Photograph from an automated digital microscope: urine filter membrane, 4× objective.
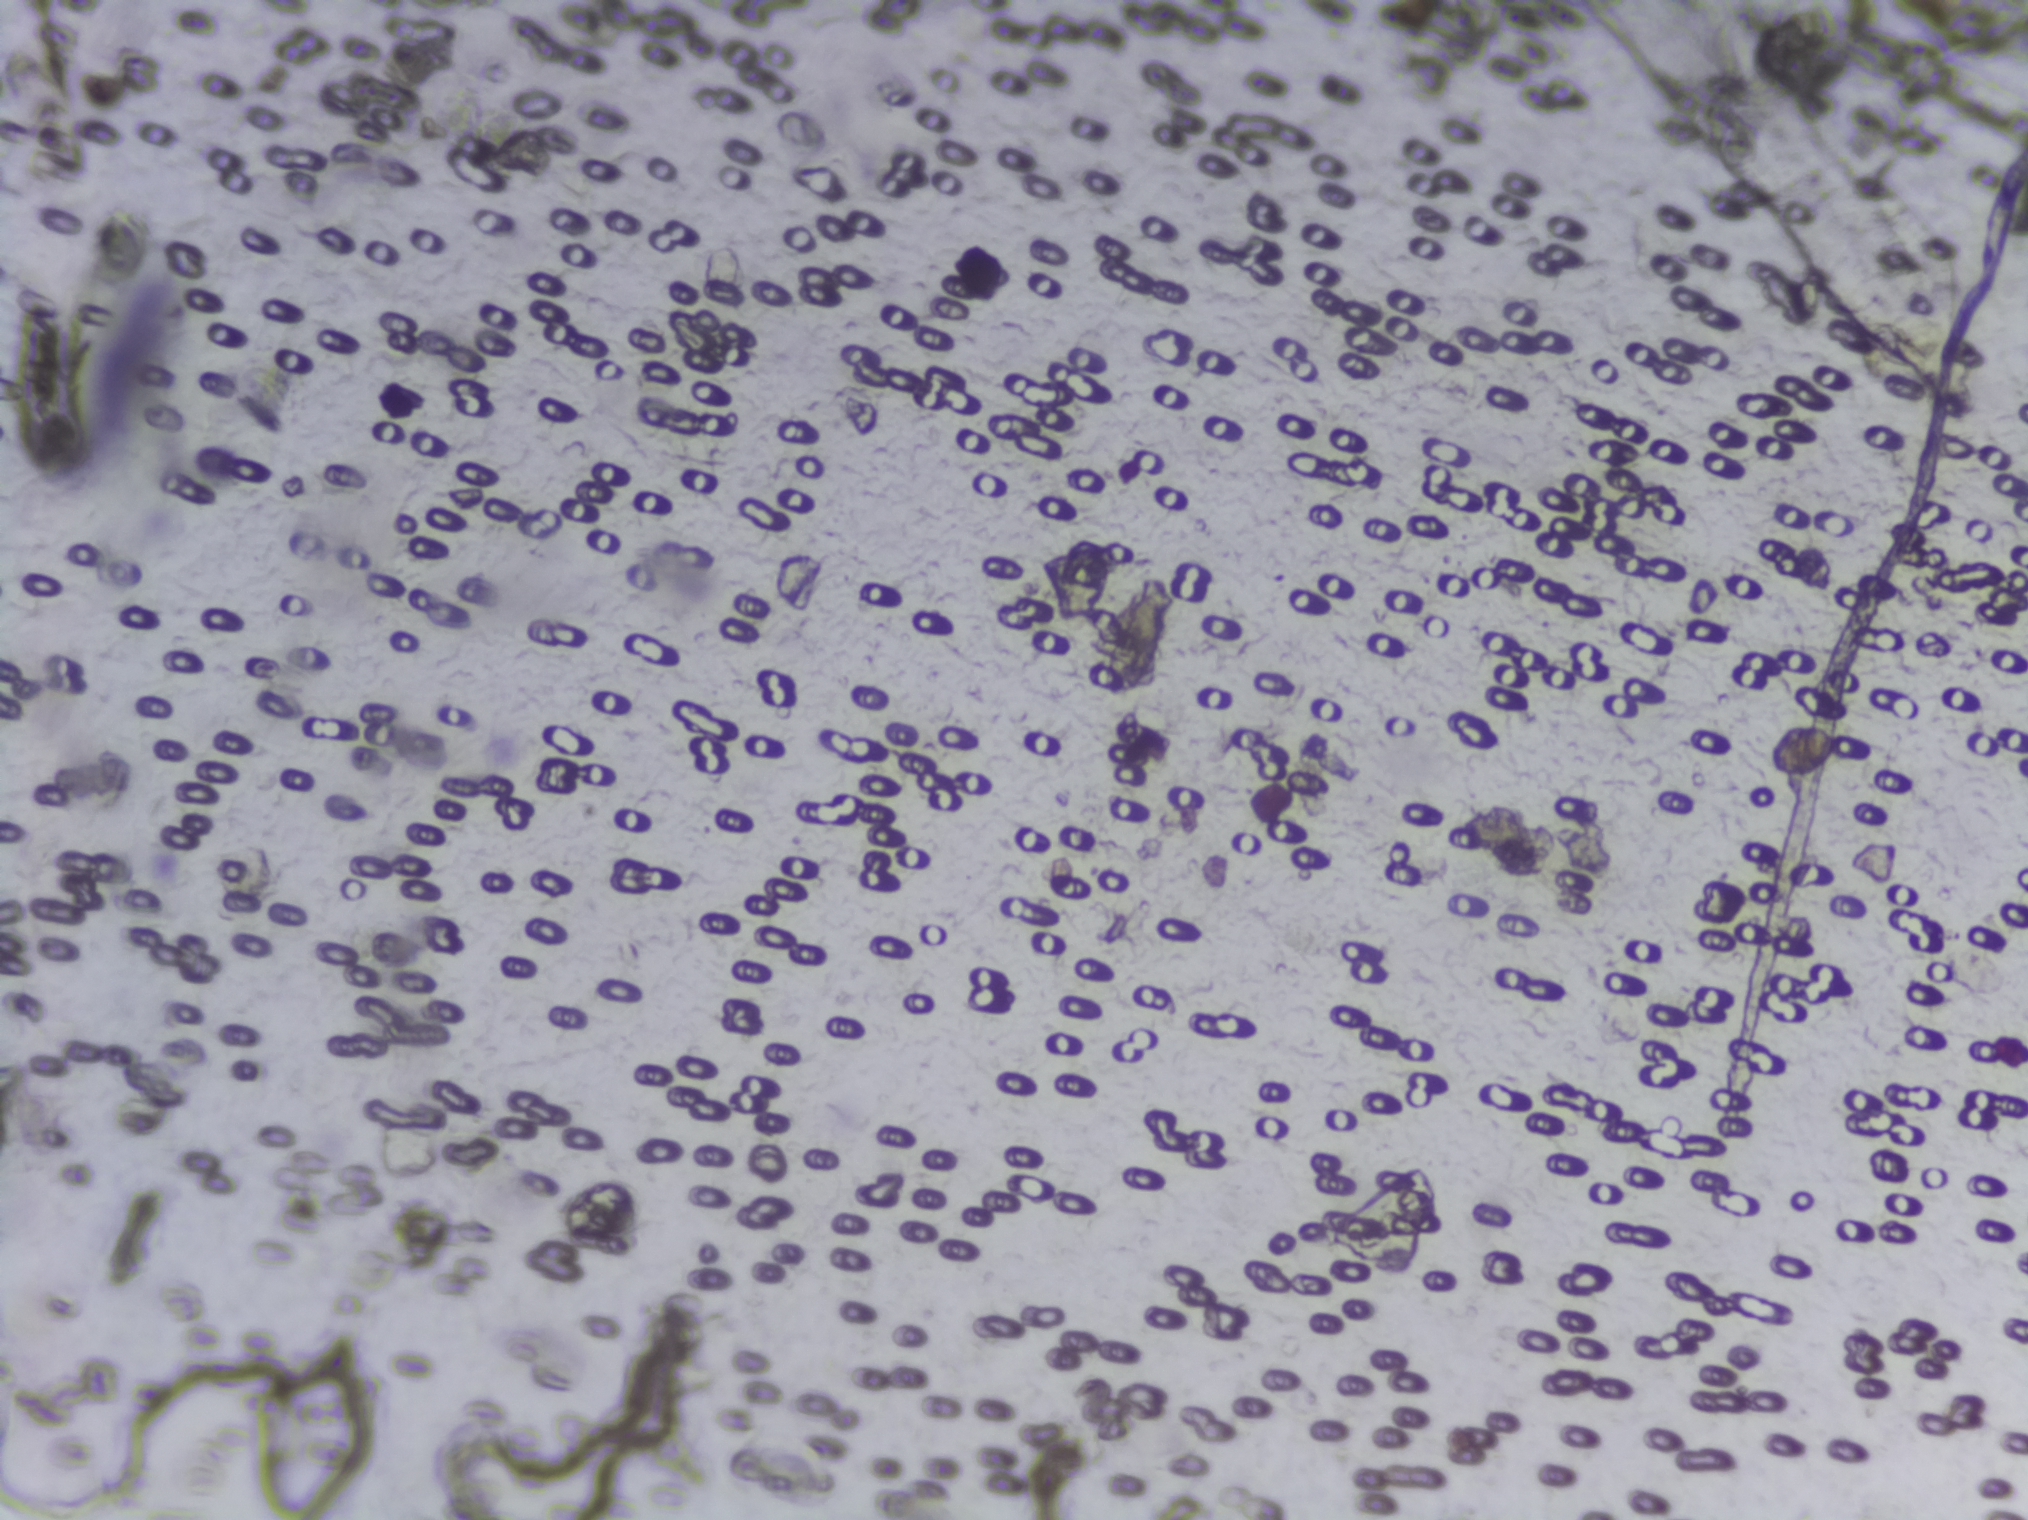
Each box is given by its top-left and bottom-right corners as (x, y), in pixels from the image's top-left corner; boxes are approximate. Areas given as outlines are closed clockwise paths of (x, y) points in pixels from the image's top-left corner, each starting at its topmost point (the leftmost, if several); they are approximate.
The expert annotation outlines no Schistosoma egg in this image.